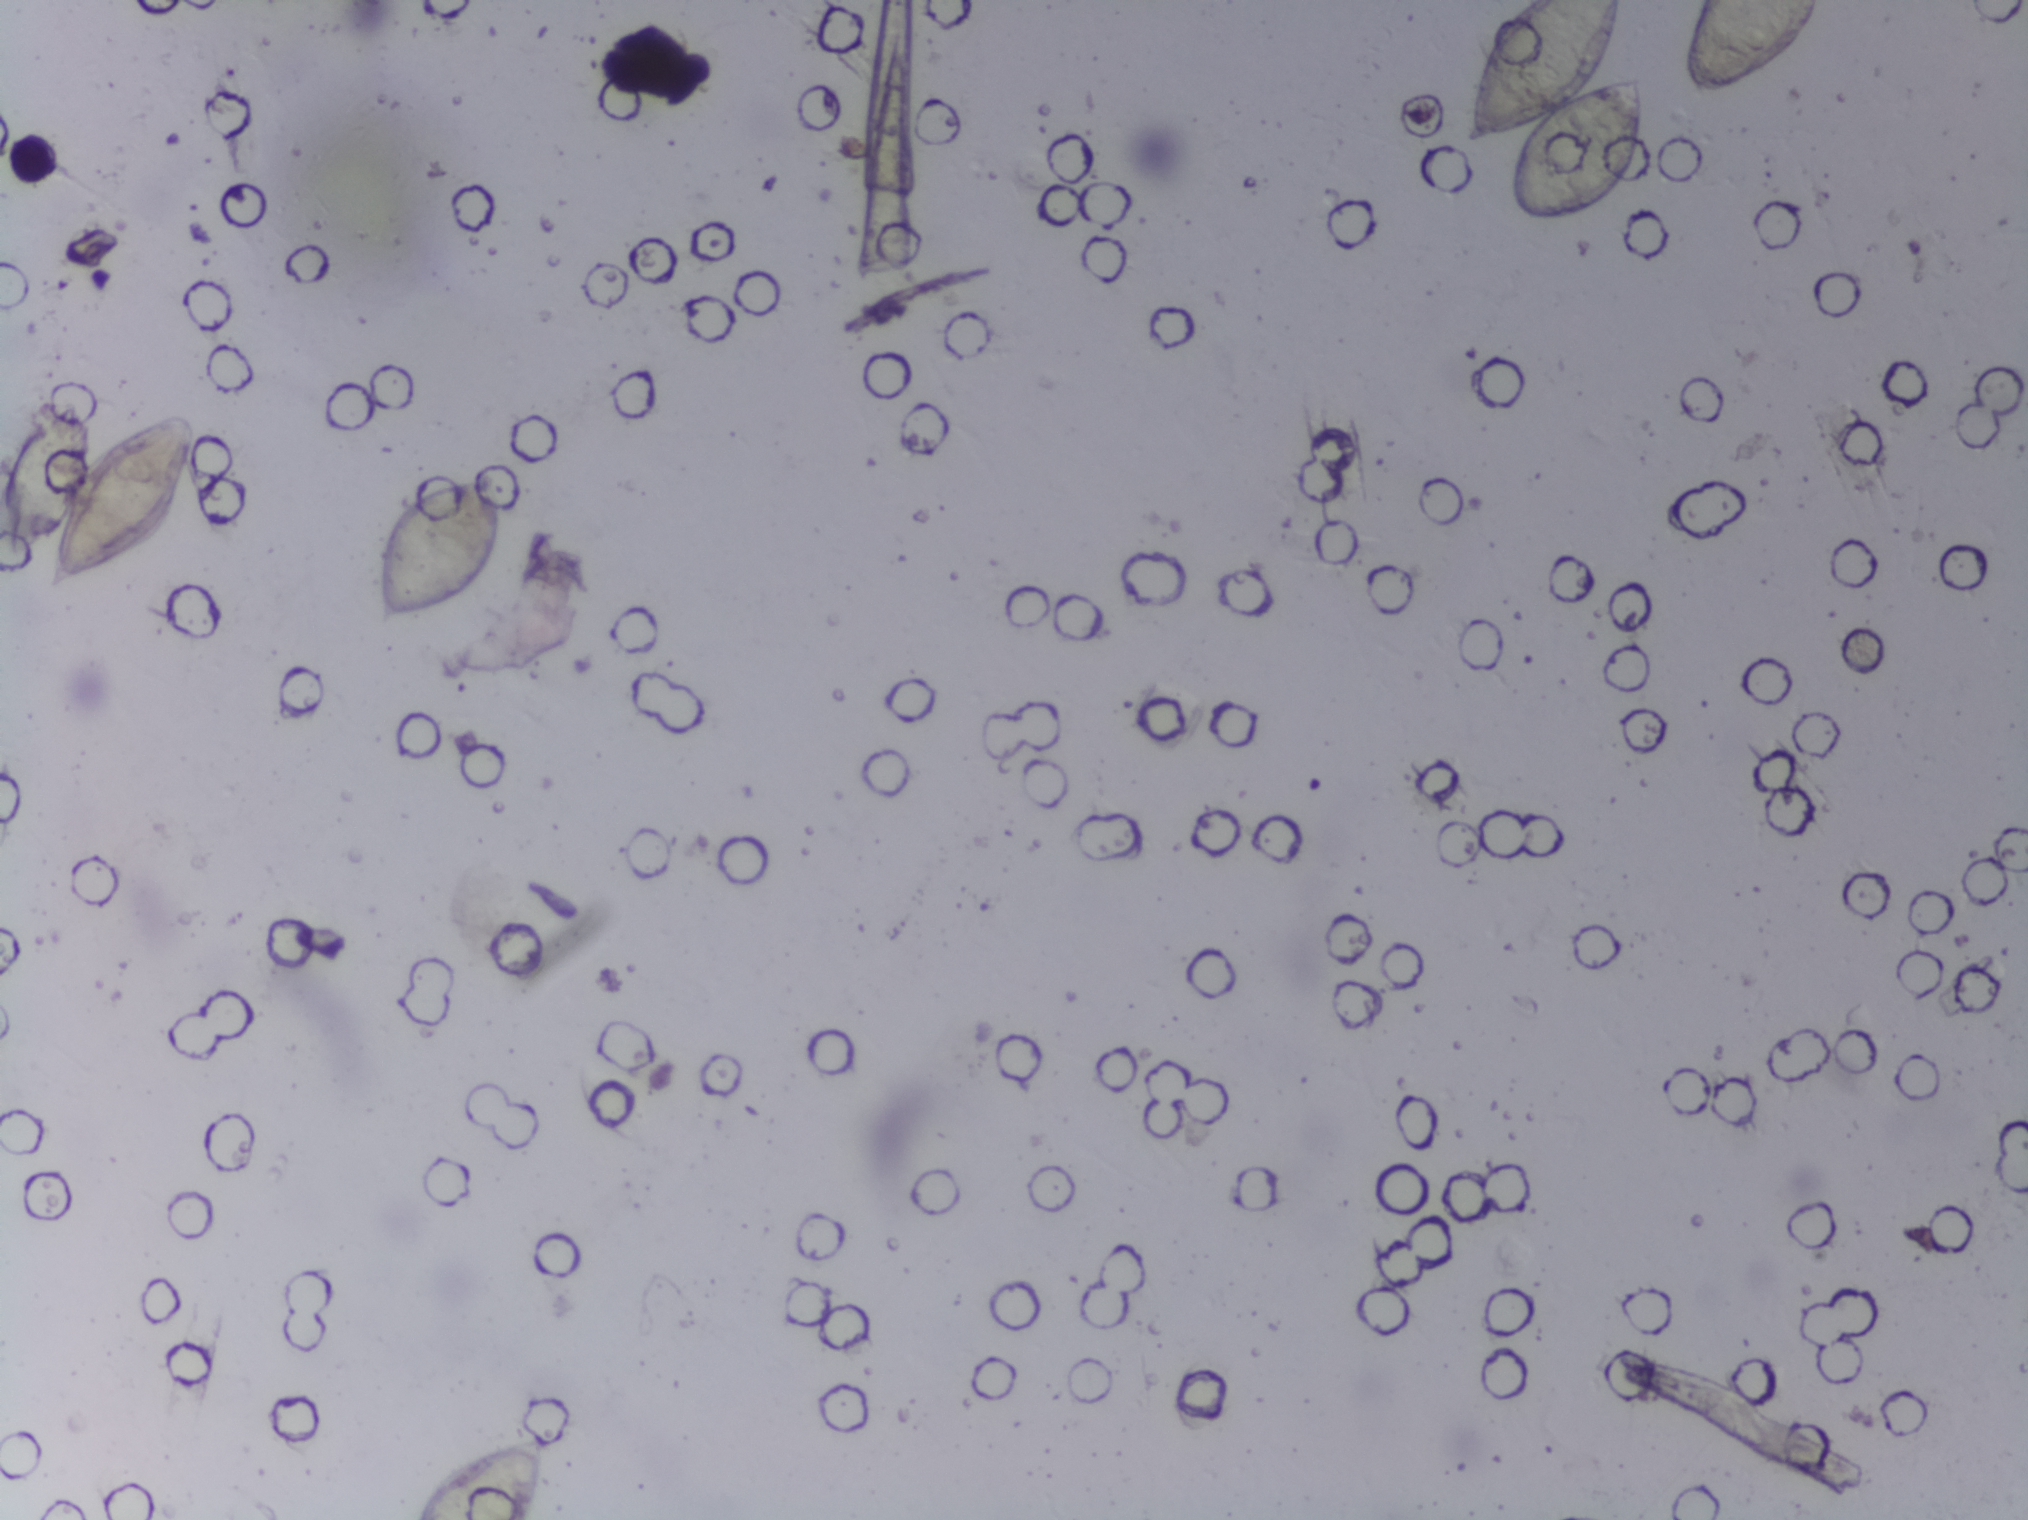
Urine filtration membrane under a 4× objective, photographed by an automated digital microscope.
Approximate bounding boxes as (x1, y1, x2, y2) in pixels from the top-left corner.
Findings: five areas outlined as Schistosoma eggs. Locations: (0, 396, 198, 590) (reaching the left edge of the frame); (373, 468, 502, 633); (408, 1428, 549, 1519) (reaching the bottom edge of the frame); (1462, 0, 1643, 225) (reaching the top edge of the frame); (1680, 0, 1821, 99) (reaching the top edge of the frame). An outlined area can hold more than one egg.